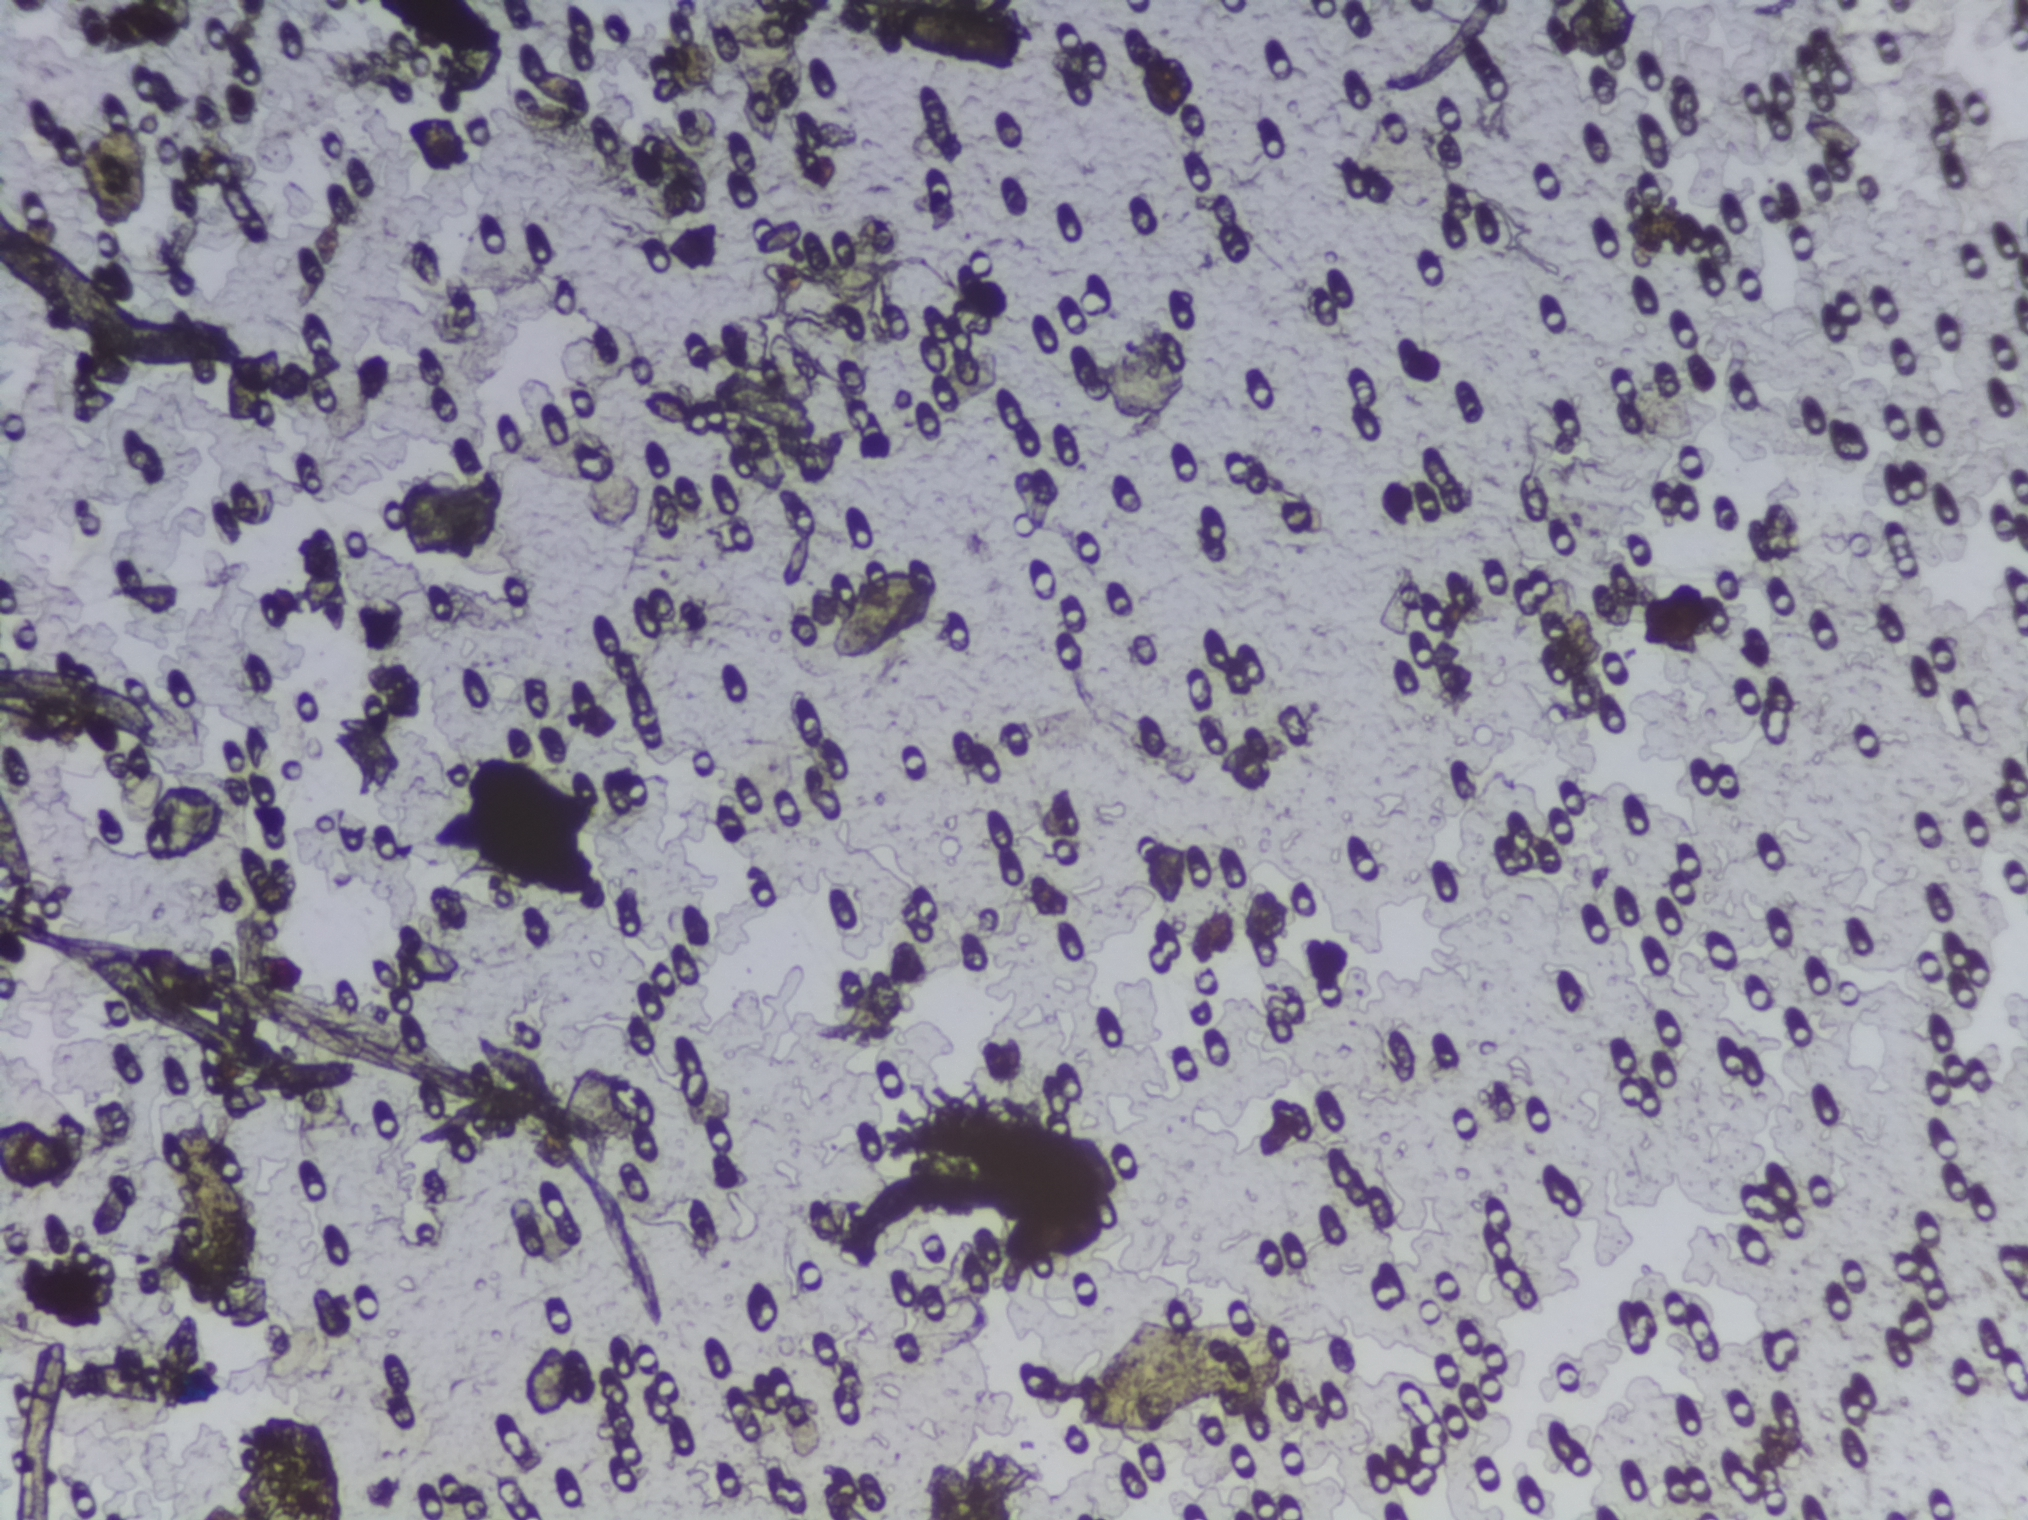
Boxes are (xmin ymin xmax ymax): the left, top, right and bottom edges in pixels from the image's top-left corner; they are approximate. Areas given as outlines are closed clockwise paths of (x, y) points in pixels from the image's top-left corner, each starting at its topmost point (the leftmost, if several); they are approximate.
The expert annotation outlines no Schistosoma egg in this image.
Photomicrograph of a urine filtration membrane, 4× objective. Field of view: about 1.5 mm wide and 1.1 mm high.